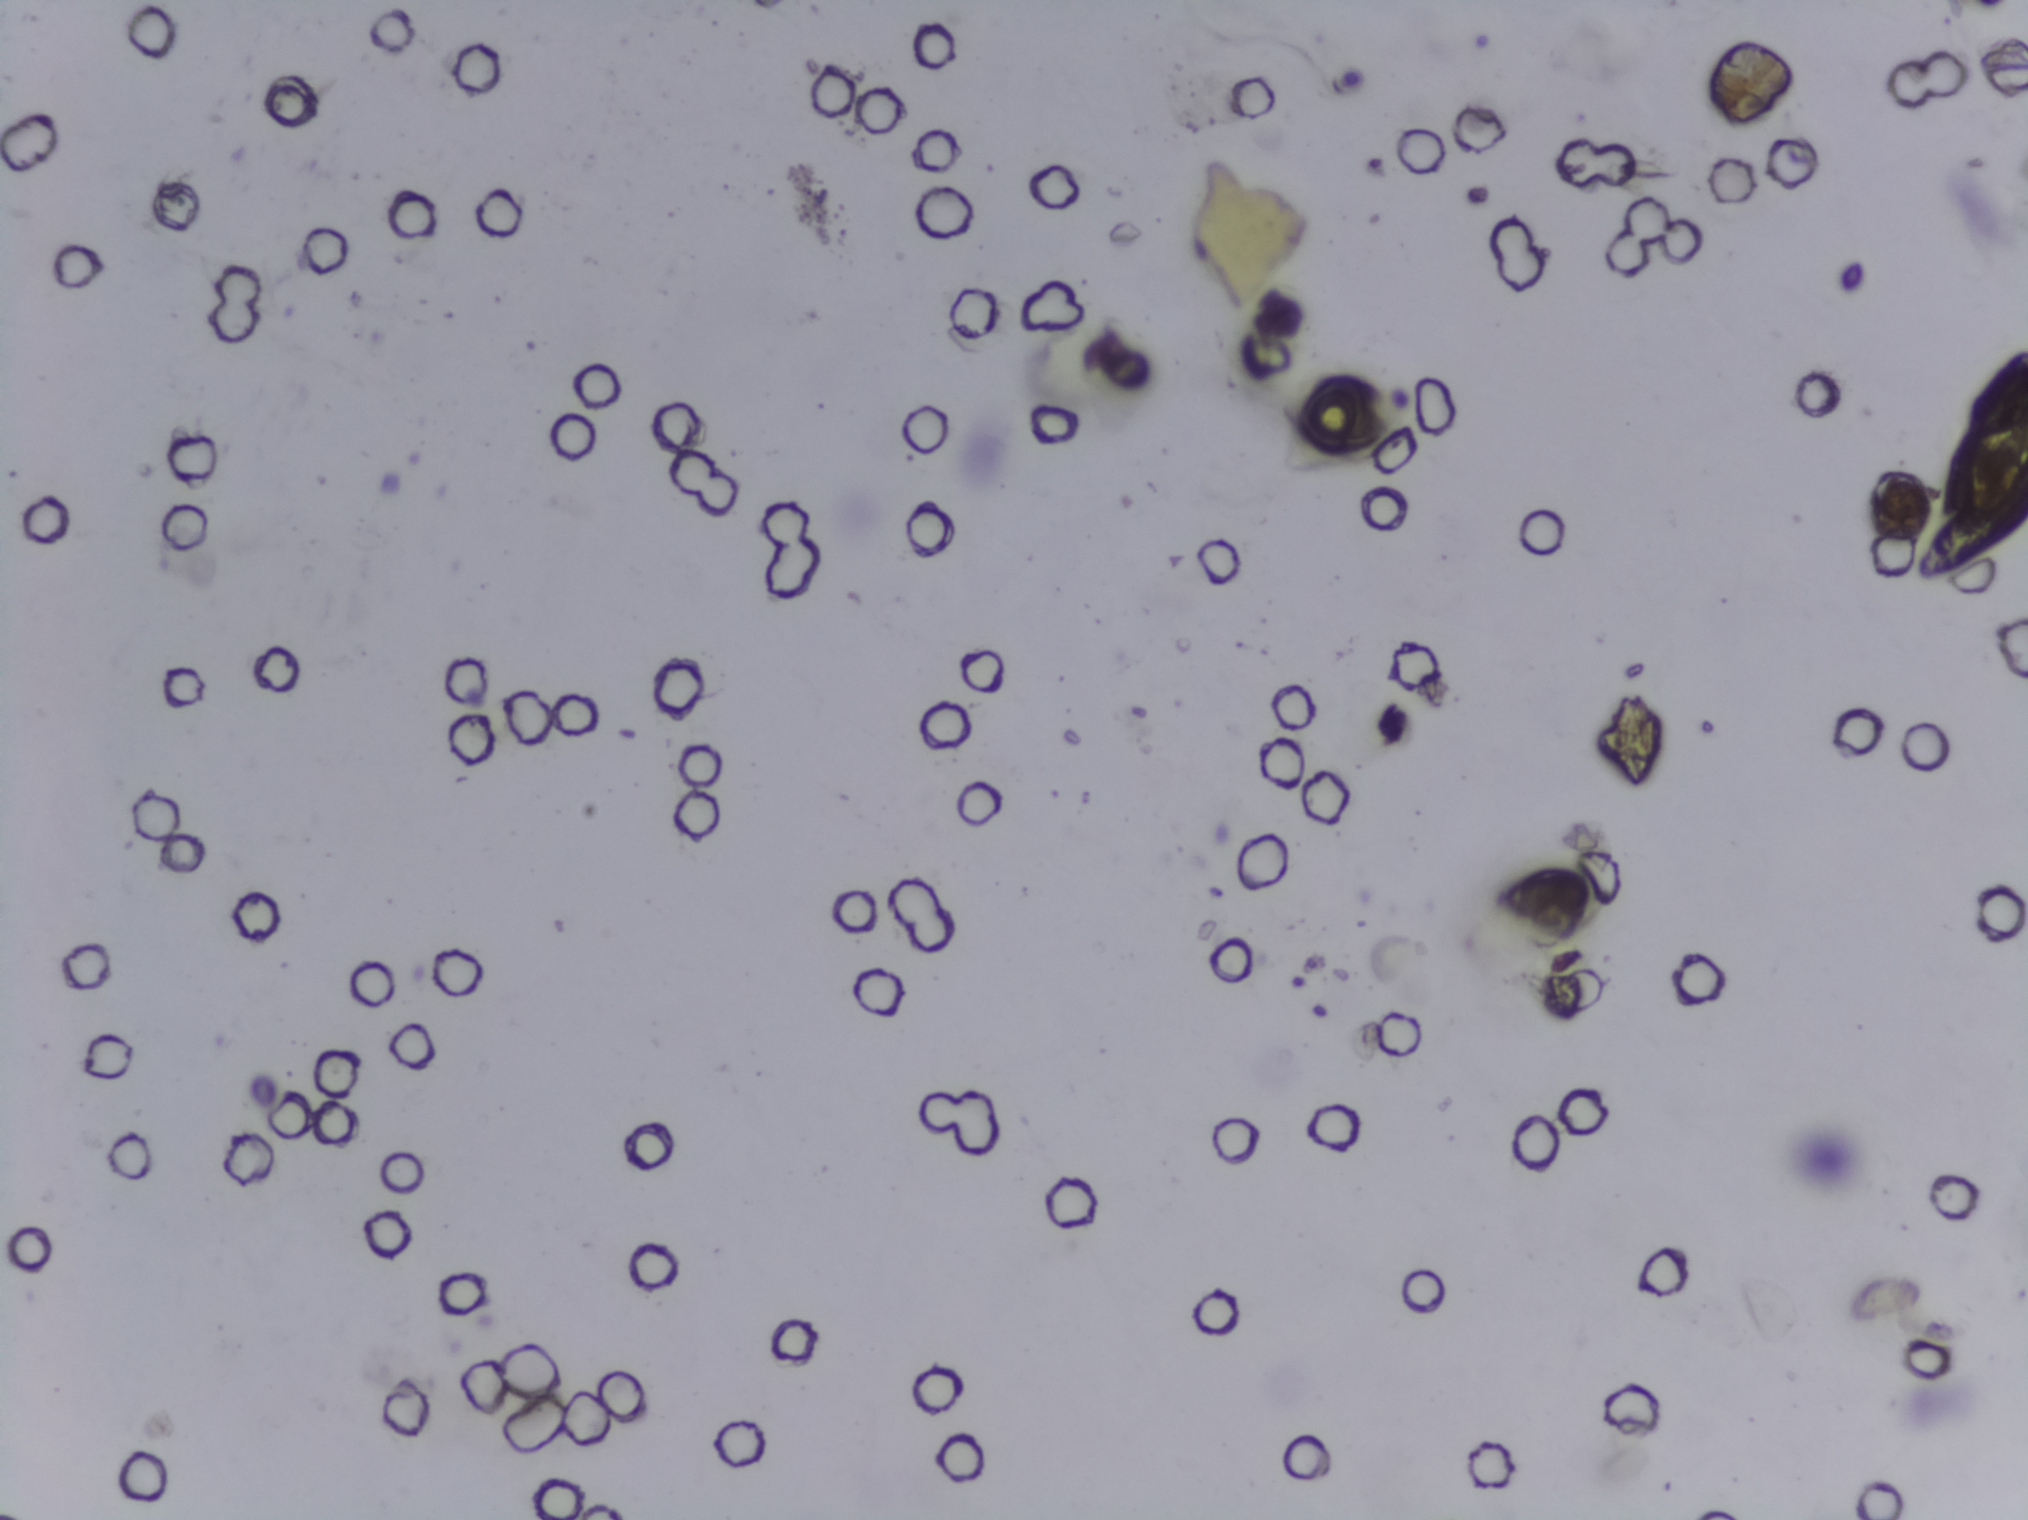
Photomicrograph of a urine filtration membrane, 4× objective. The image covers about 1.5 × 1.1 mm of the membrane.
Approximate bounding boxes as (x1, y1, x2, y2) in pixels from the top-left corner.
Schistosoma eggs: none outlined.